Microscope photograph (4× objective) of a membrane that a urine sample was filtered through.
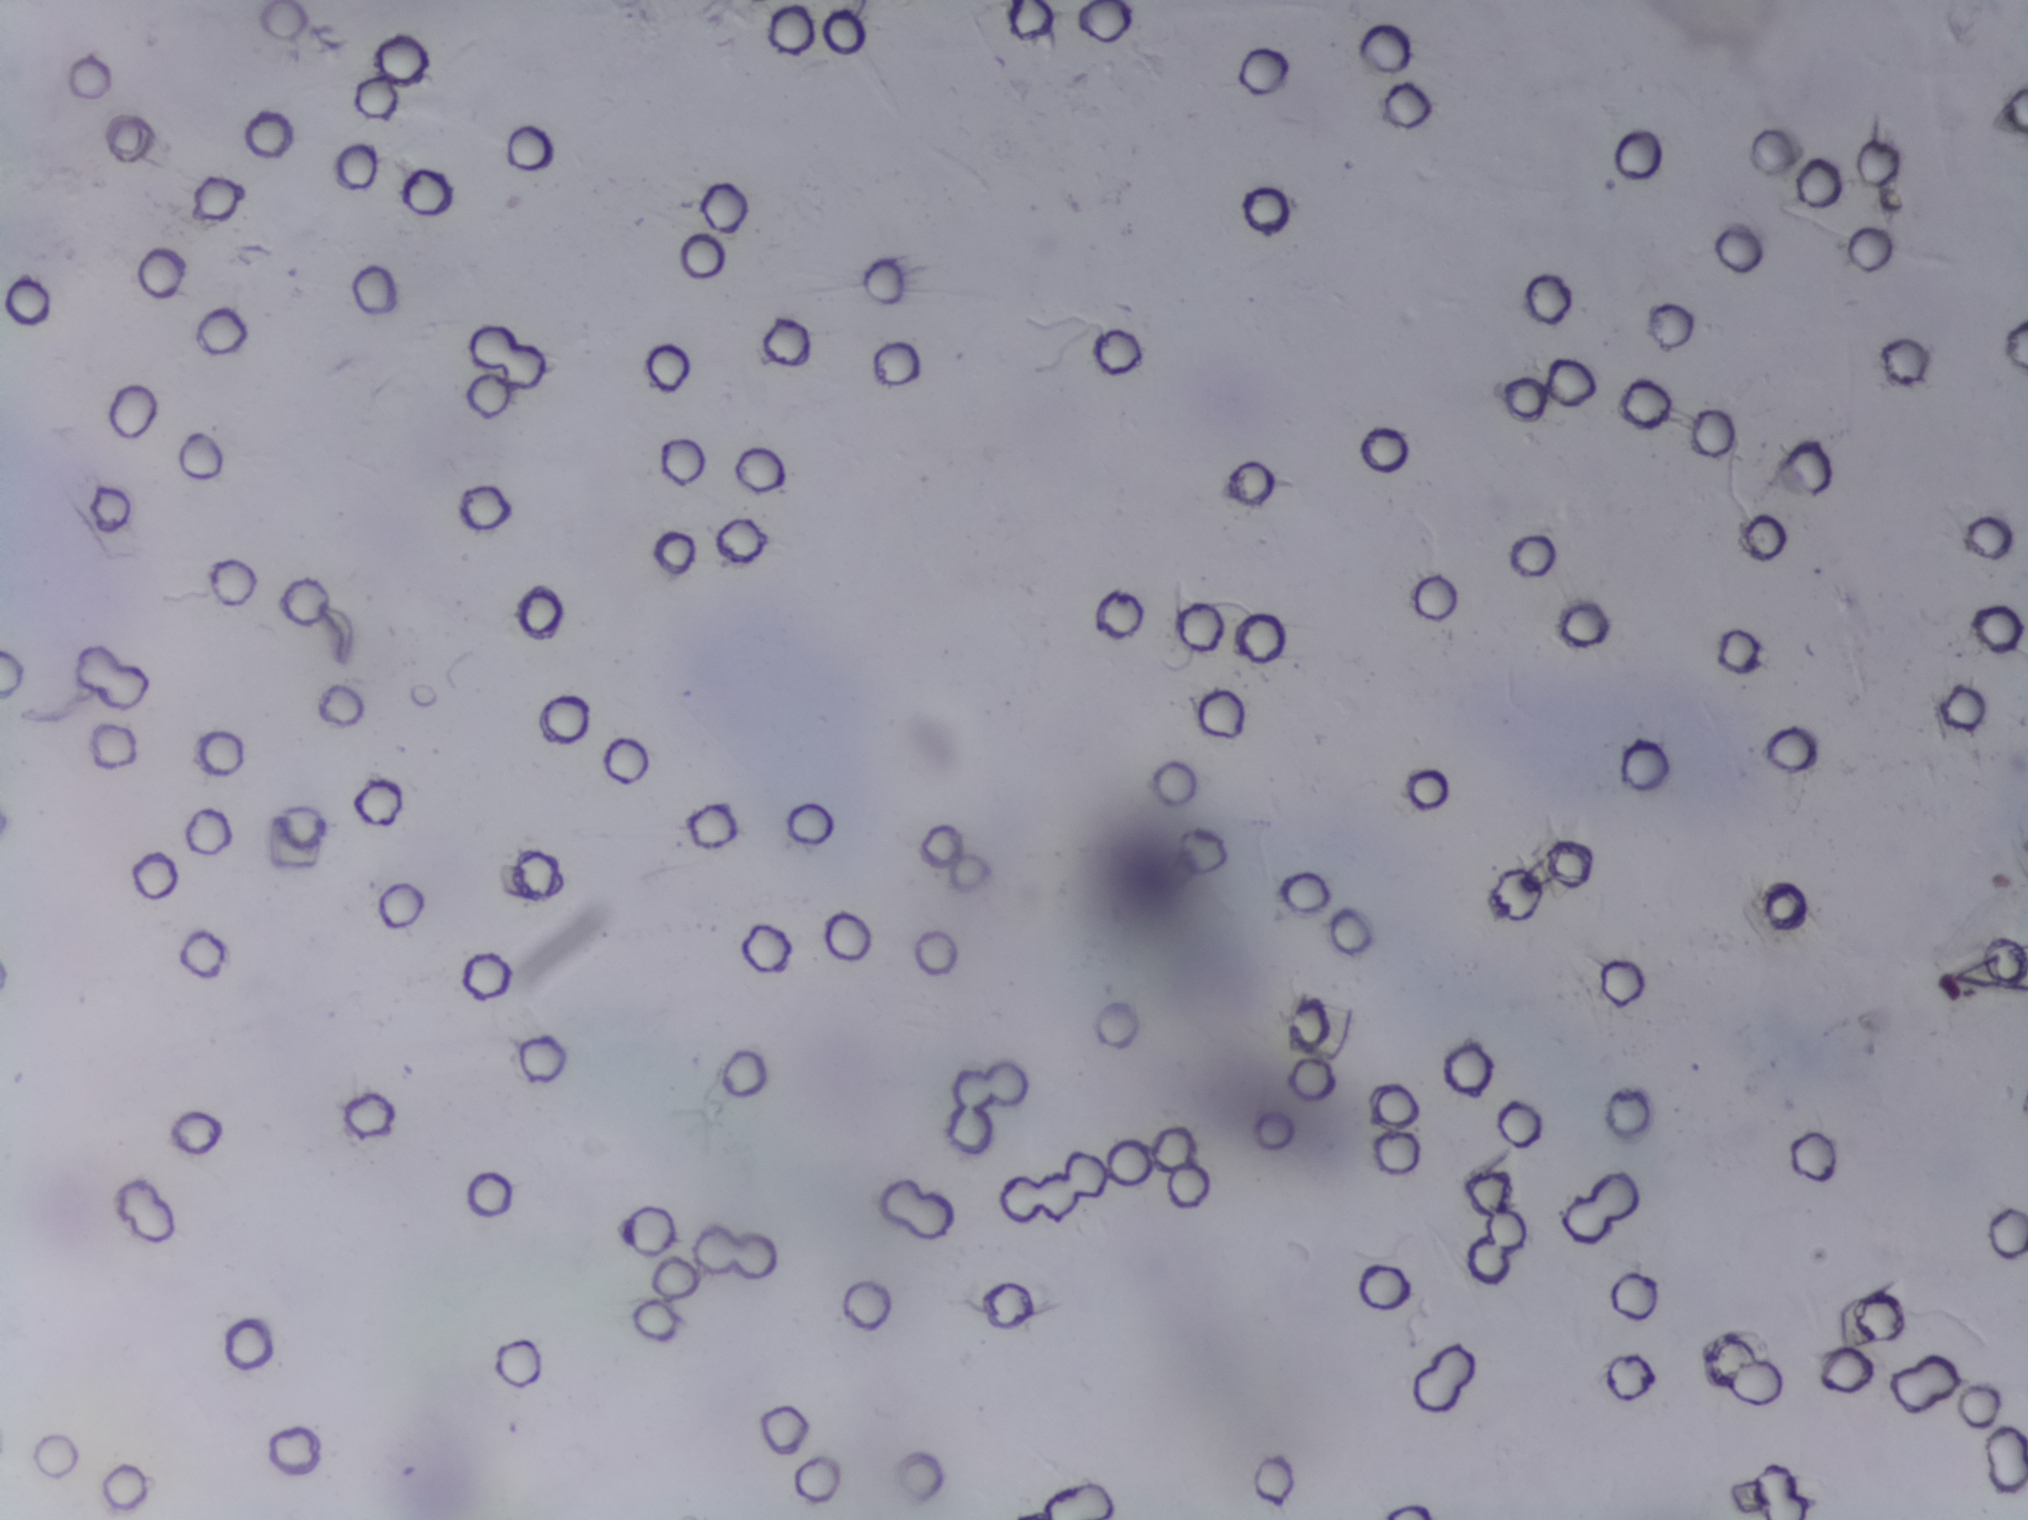
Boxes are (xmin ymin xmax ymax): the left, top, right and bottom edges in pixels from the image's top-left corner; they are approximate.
The expert annotation marks no Schistosoma egg in this field of view.